Photograph from an automated digital microscope: urine filter membrane, 4× objective.
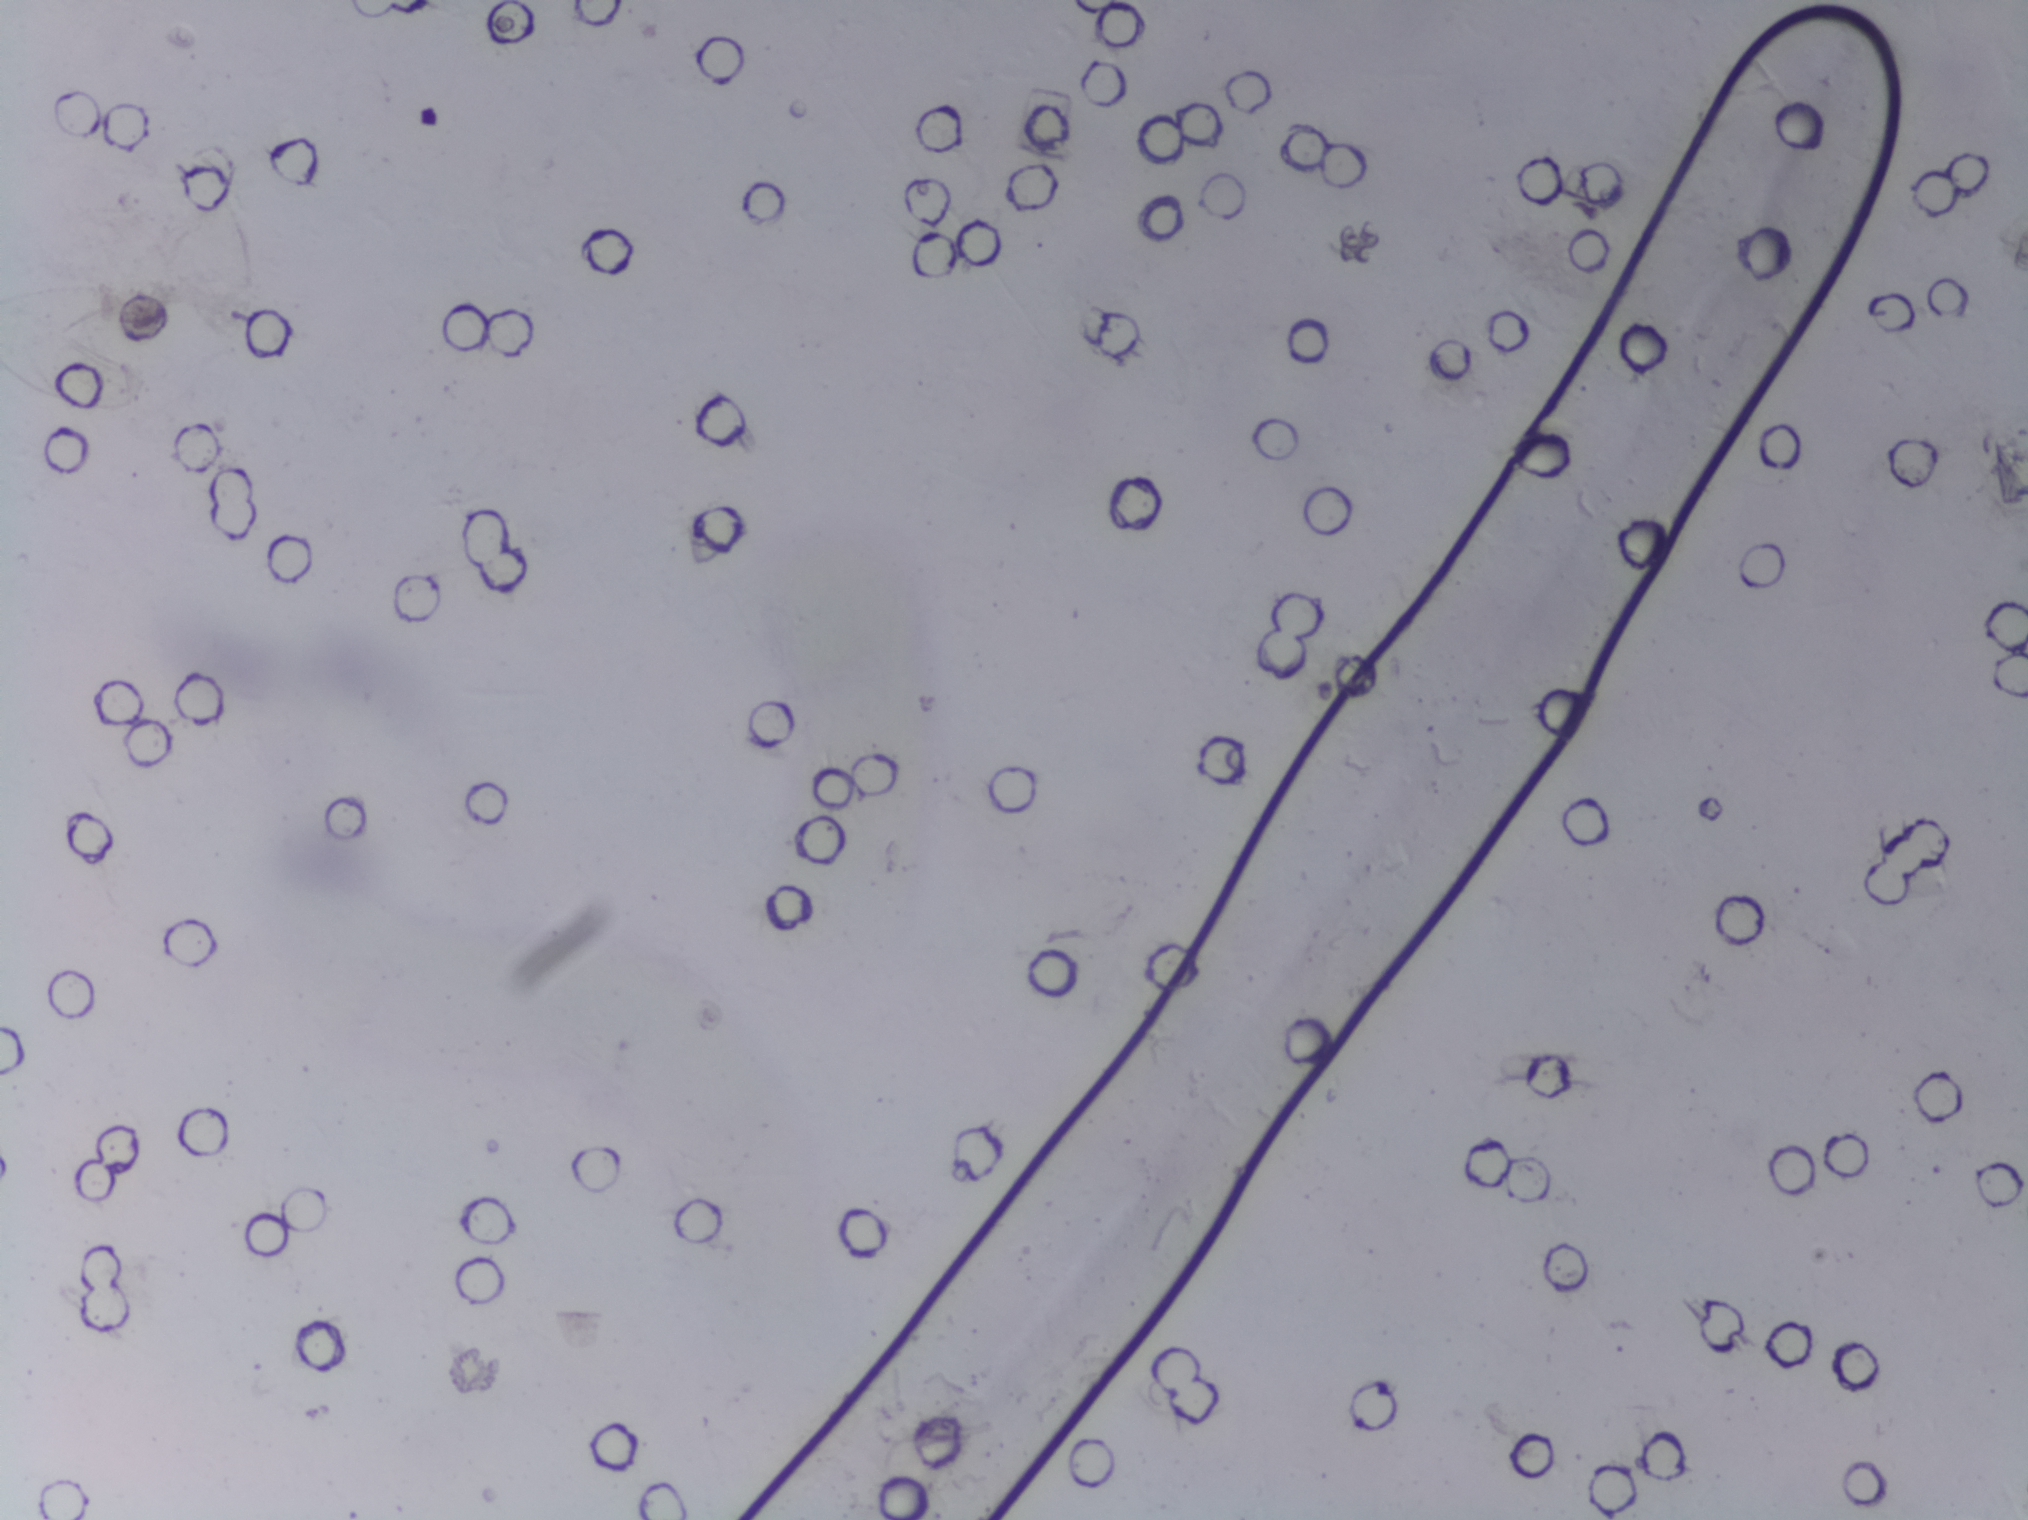
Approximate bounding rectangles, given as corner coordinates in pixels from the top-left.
Schistosoma eggs: none outlined.